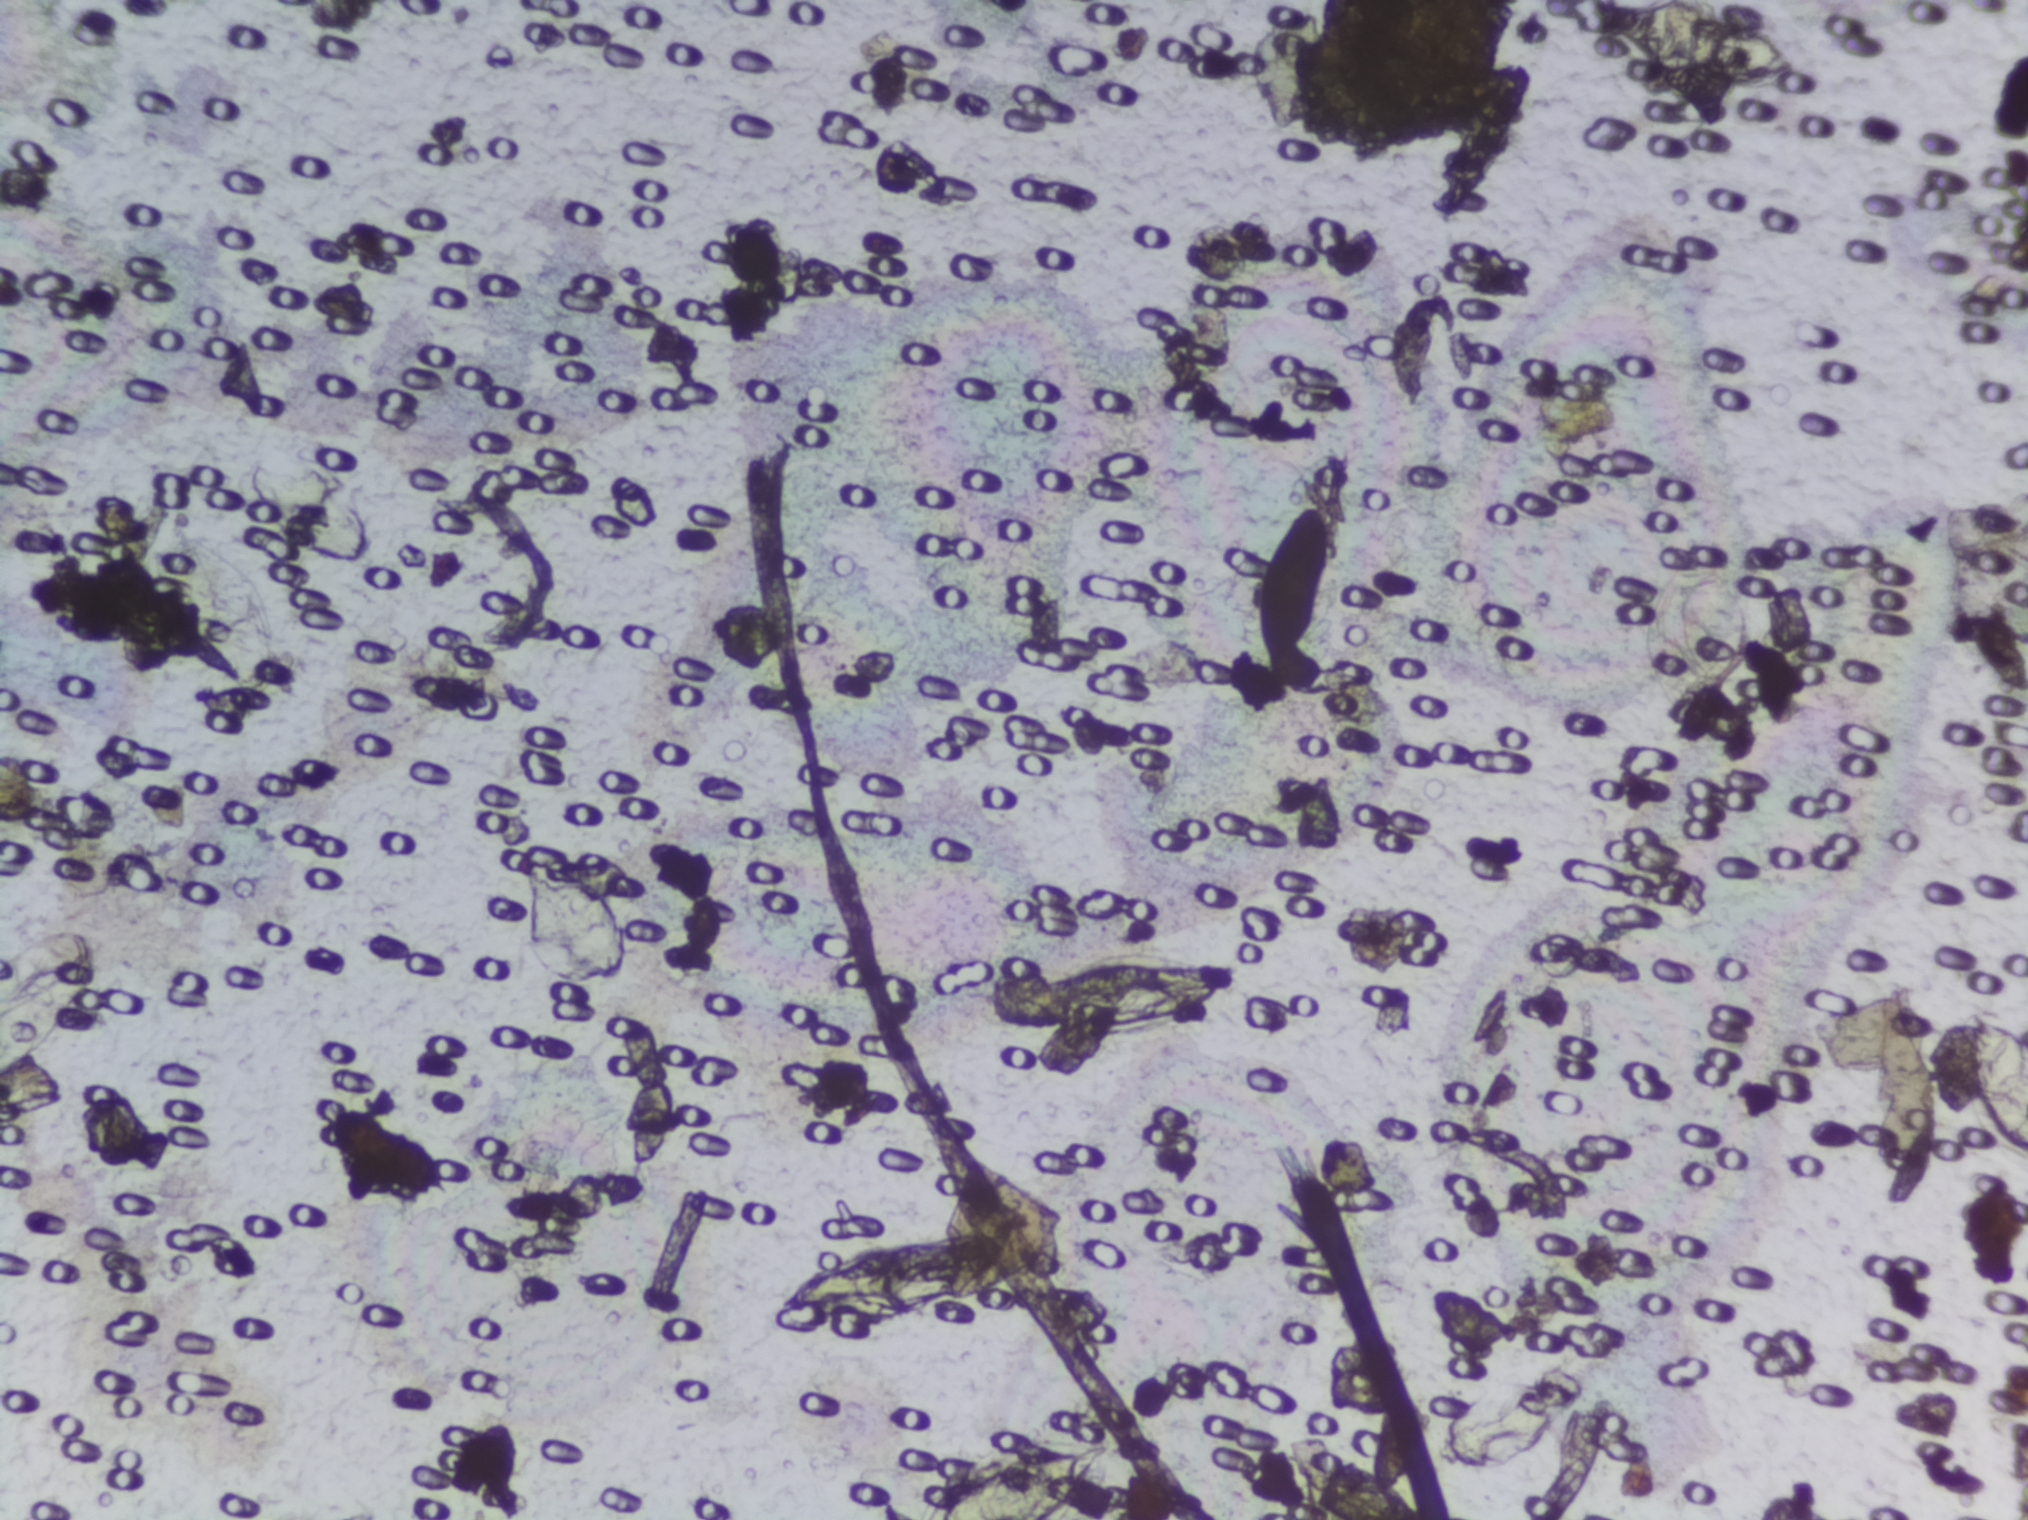
Urine filtration membrane under a 4× objective, photographed by an automated digital microscope. The image covers about 1.5 × 1.1 mm of the membrane.
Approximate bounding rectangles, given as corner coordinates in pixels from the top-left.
The expert annotation outlines Schistosoma eggs at (x1=726, y1=1226, x2=1024, y2=1335); (x1=918, y1=1429, x2=1127, y2=1514); (x1=931, y1=956, x2=1248, y2=1035); (x1=1239, y1=500, x2=1352, y2=690); (x1=1556, y1=0, x2=1824, y2=93) (reaching the top edge of the frame); (x1=1955, y1=979, x2=2027, y2=1172) (reaching the right edge of the frame). An outlined area can hold more than one egg.